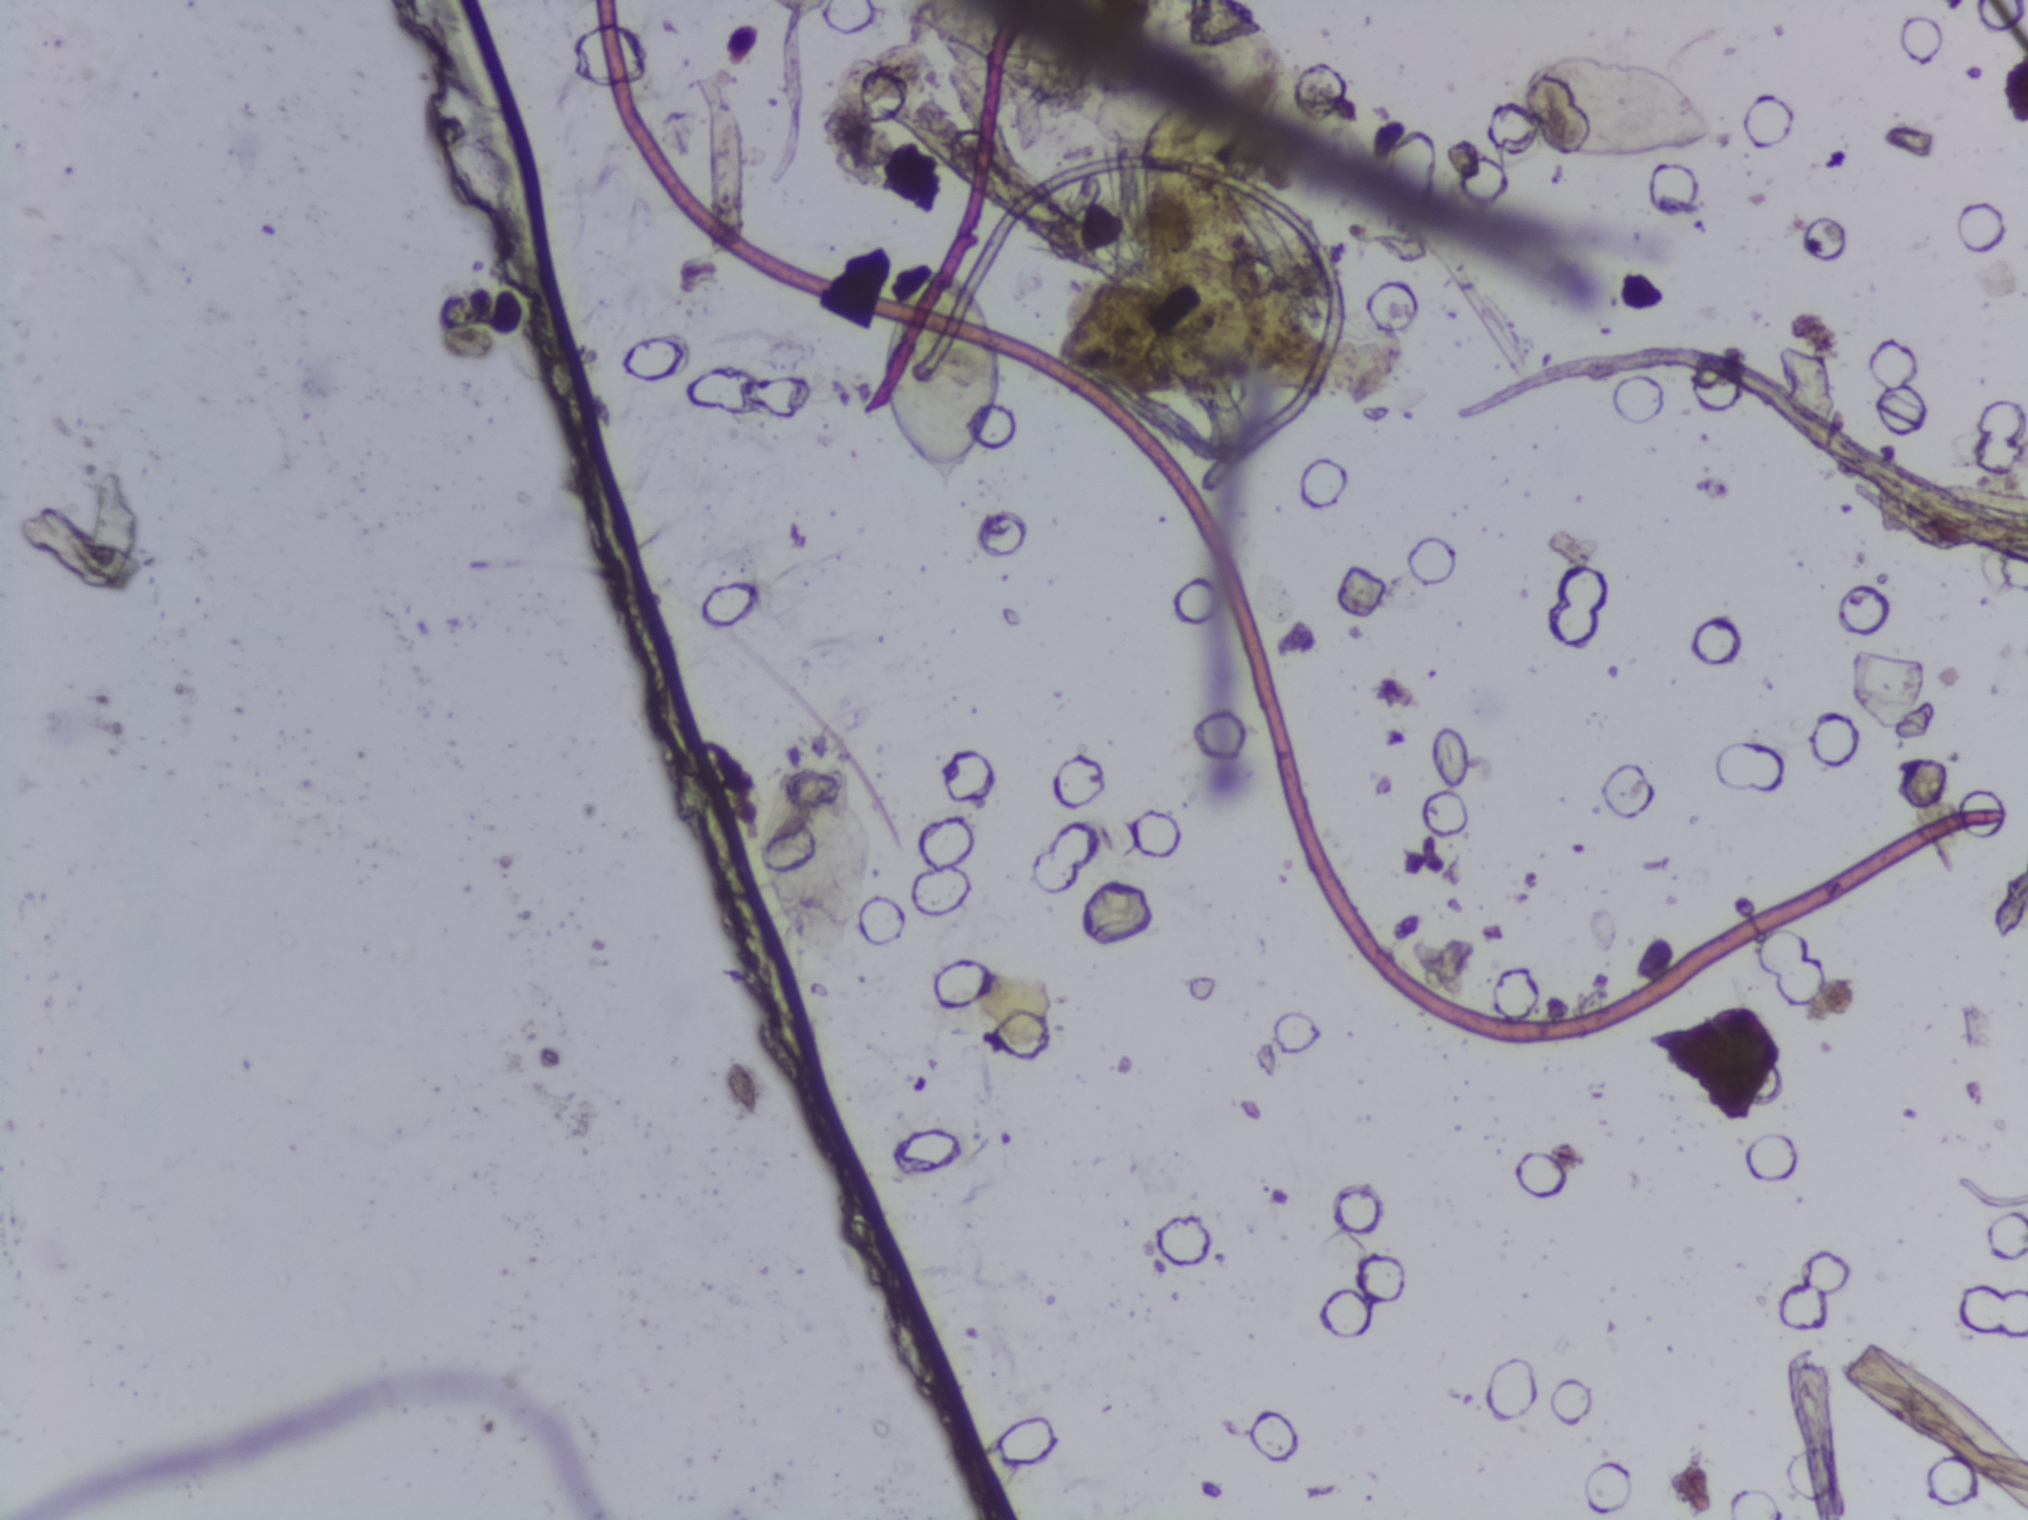
One field of view of a urine filter membrane, 4× objective, 2028 × 1520 pixels.
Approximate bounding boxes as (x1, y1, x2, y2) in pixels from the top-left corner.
Findings: three areas outlined as Schistosoma eggs. Locations: (762, 753, 873, 963); (879, 263, 1001, 500); (1092, 18, 1297, 144). A single outlined area may contain several eggs.